Urine filter membrane photographed through a 4× microscope objective.
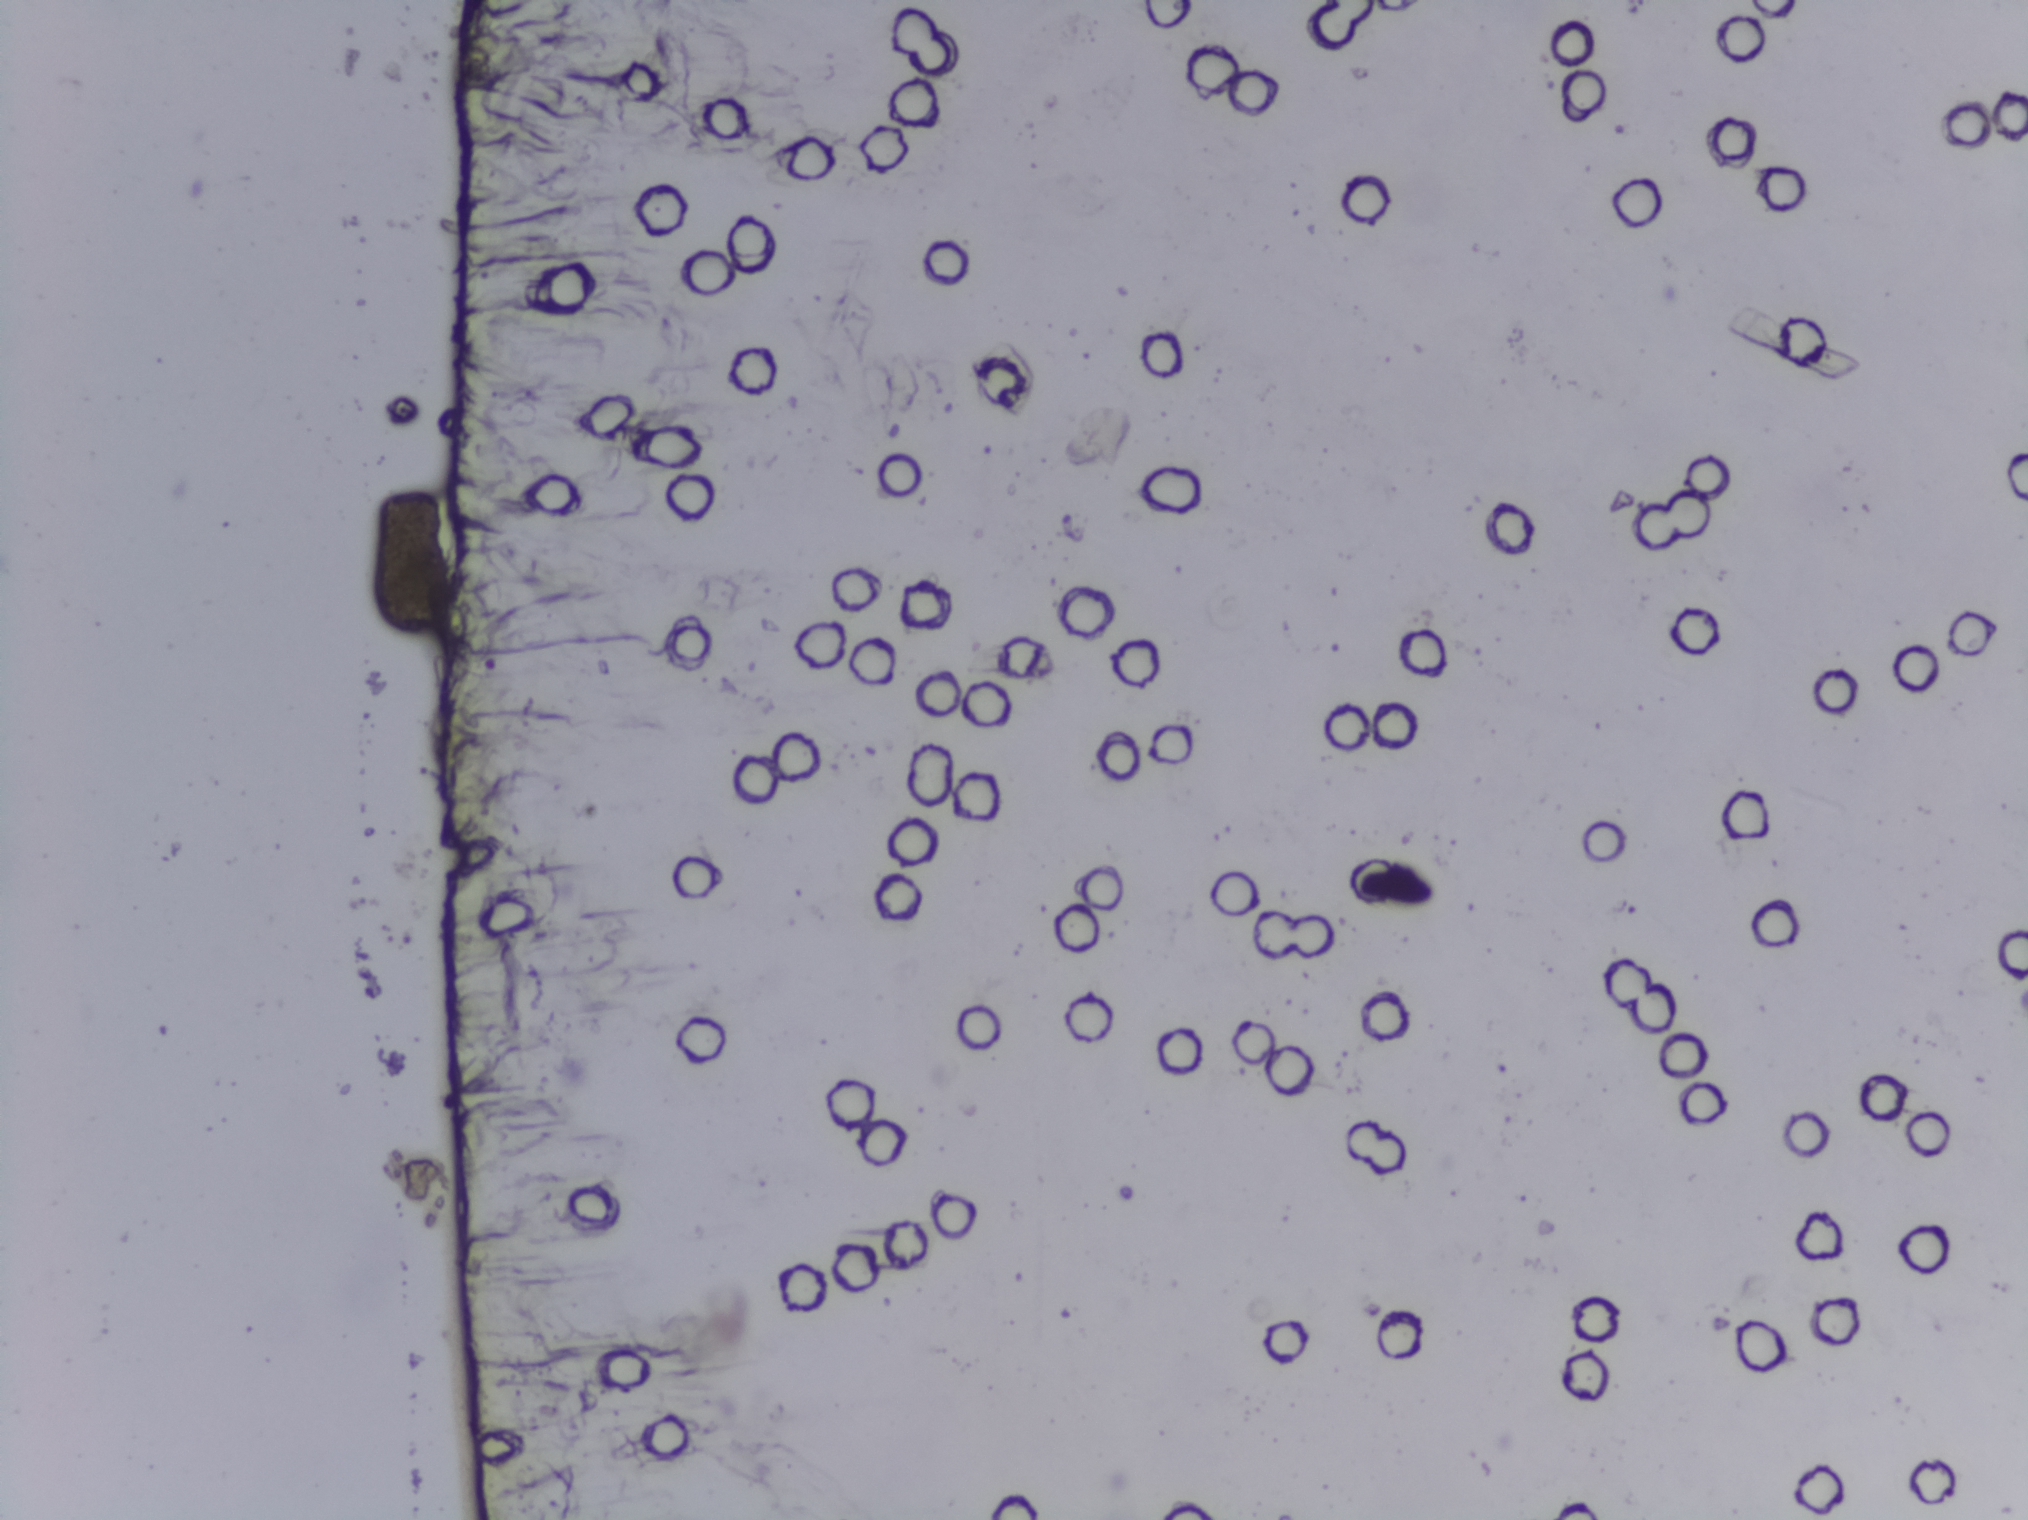
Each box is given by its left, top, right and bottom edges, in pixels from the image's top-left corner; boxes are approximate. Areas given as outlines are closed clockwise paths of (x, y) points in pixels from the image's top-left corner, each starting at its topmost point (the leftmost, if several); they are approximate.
No area of this image was outlined as a Schistosoma egg.